Urine filter membrane photographed through a 4× microscope objective.
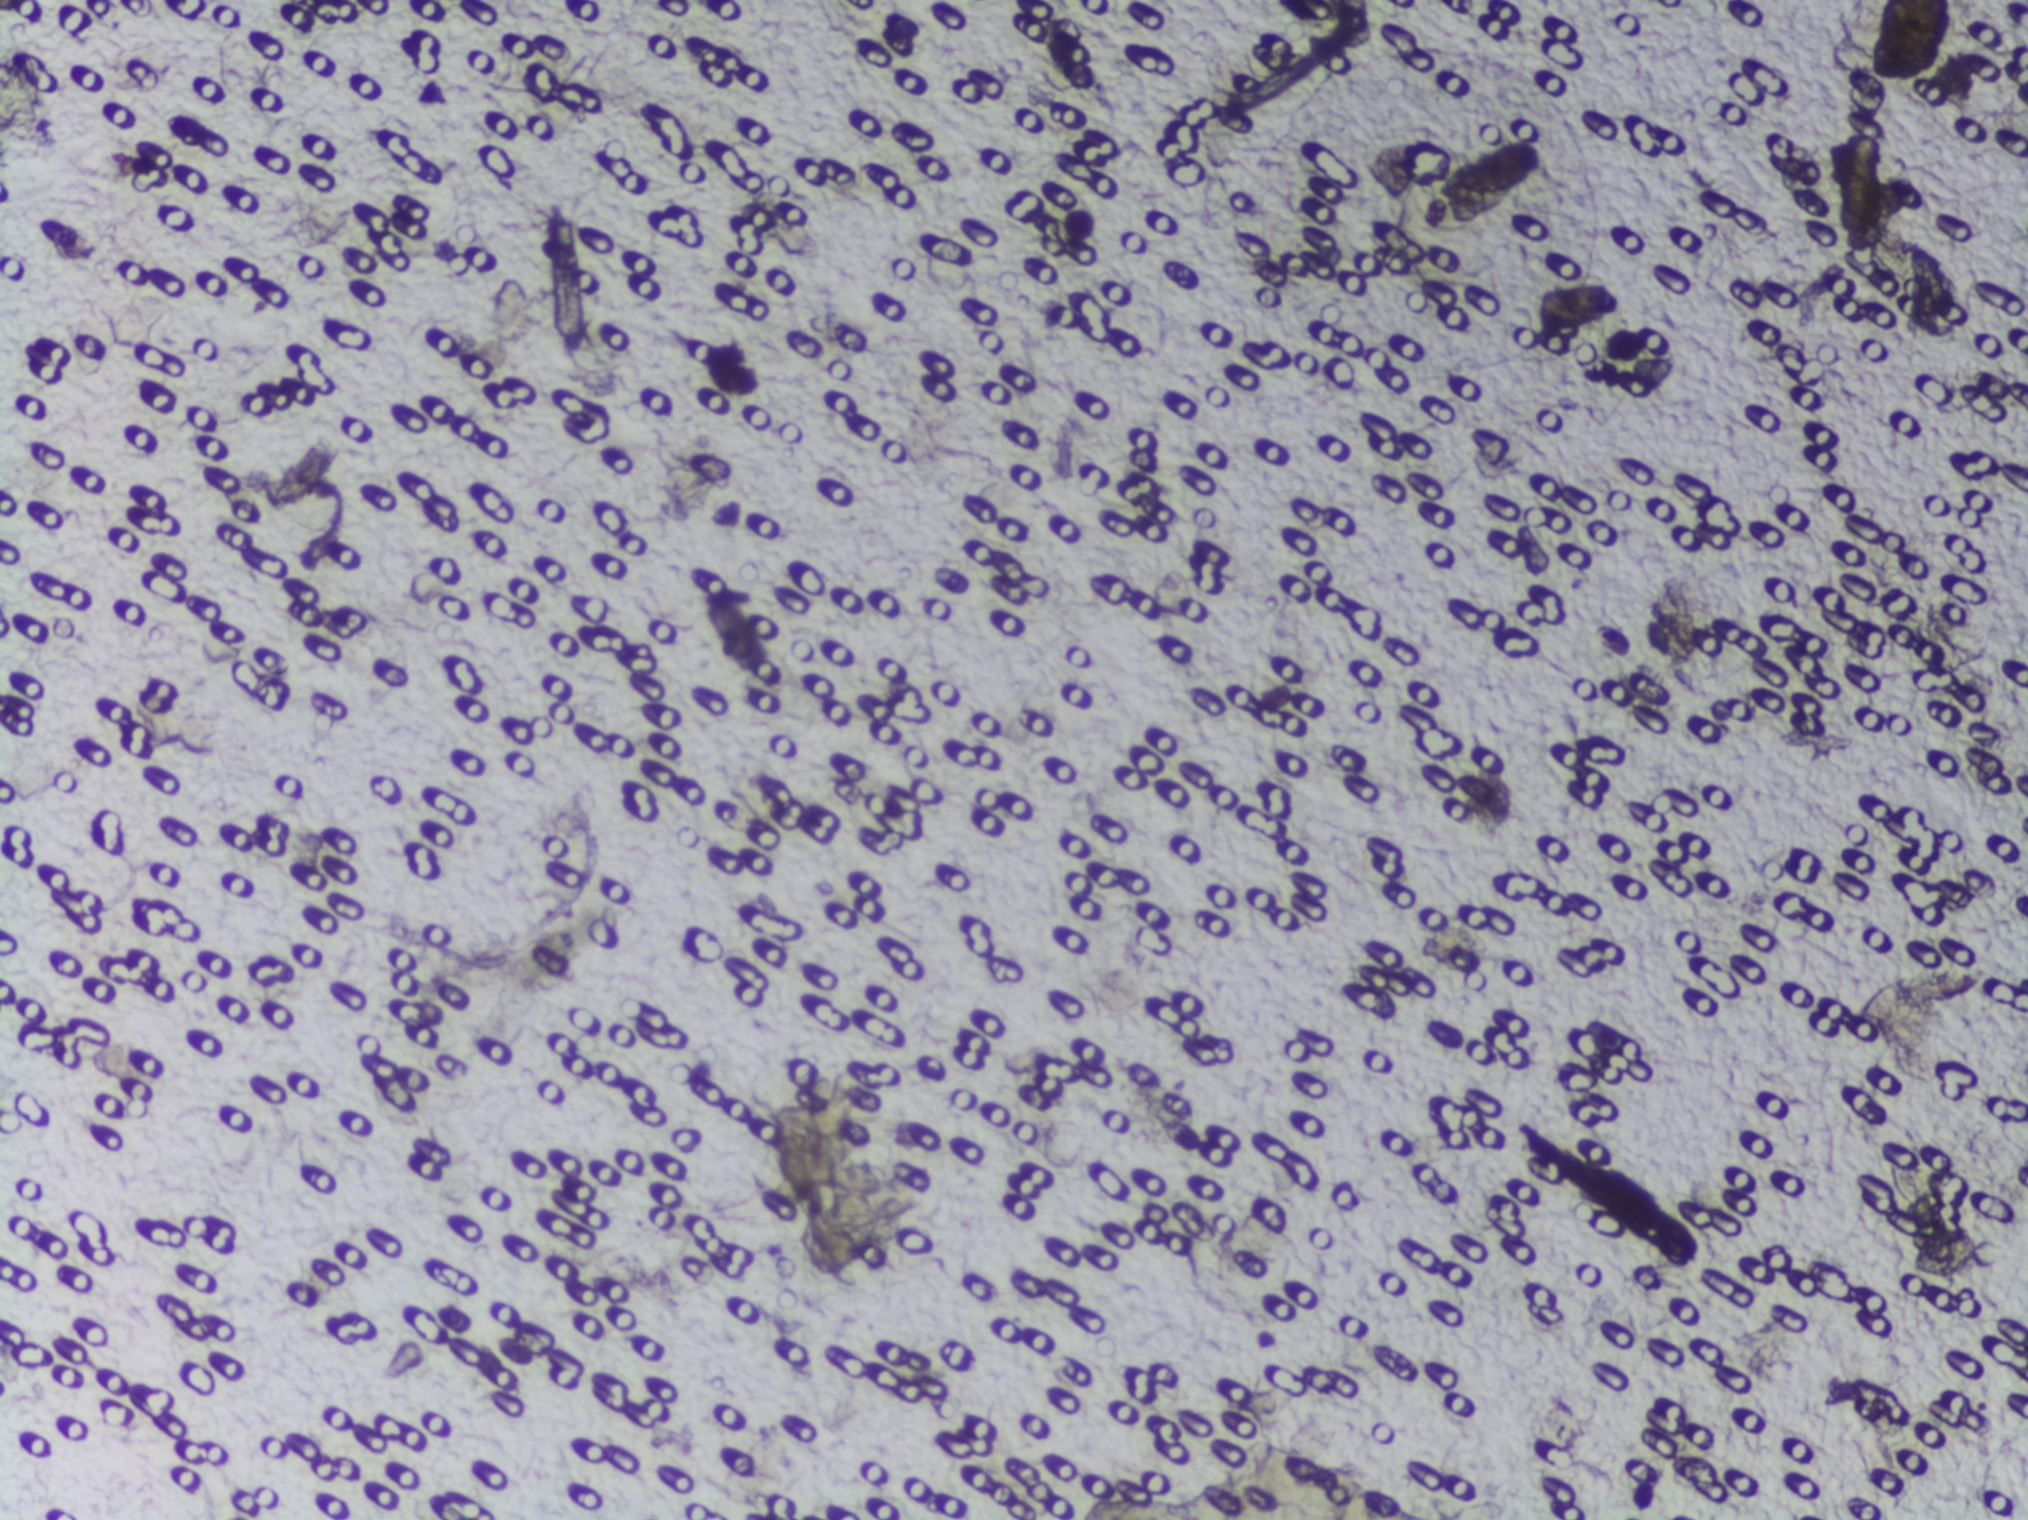
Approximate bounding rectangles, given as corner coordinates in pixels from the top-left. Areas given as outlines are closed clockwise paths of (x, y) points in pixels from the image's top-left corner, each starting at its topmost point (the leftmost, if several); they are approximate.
No area of this image was outlined as a Schistosoma egg.